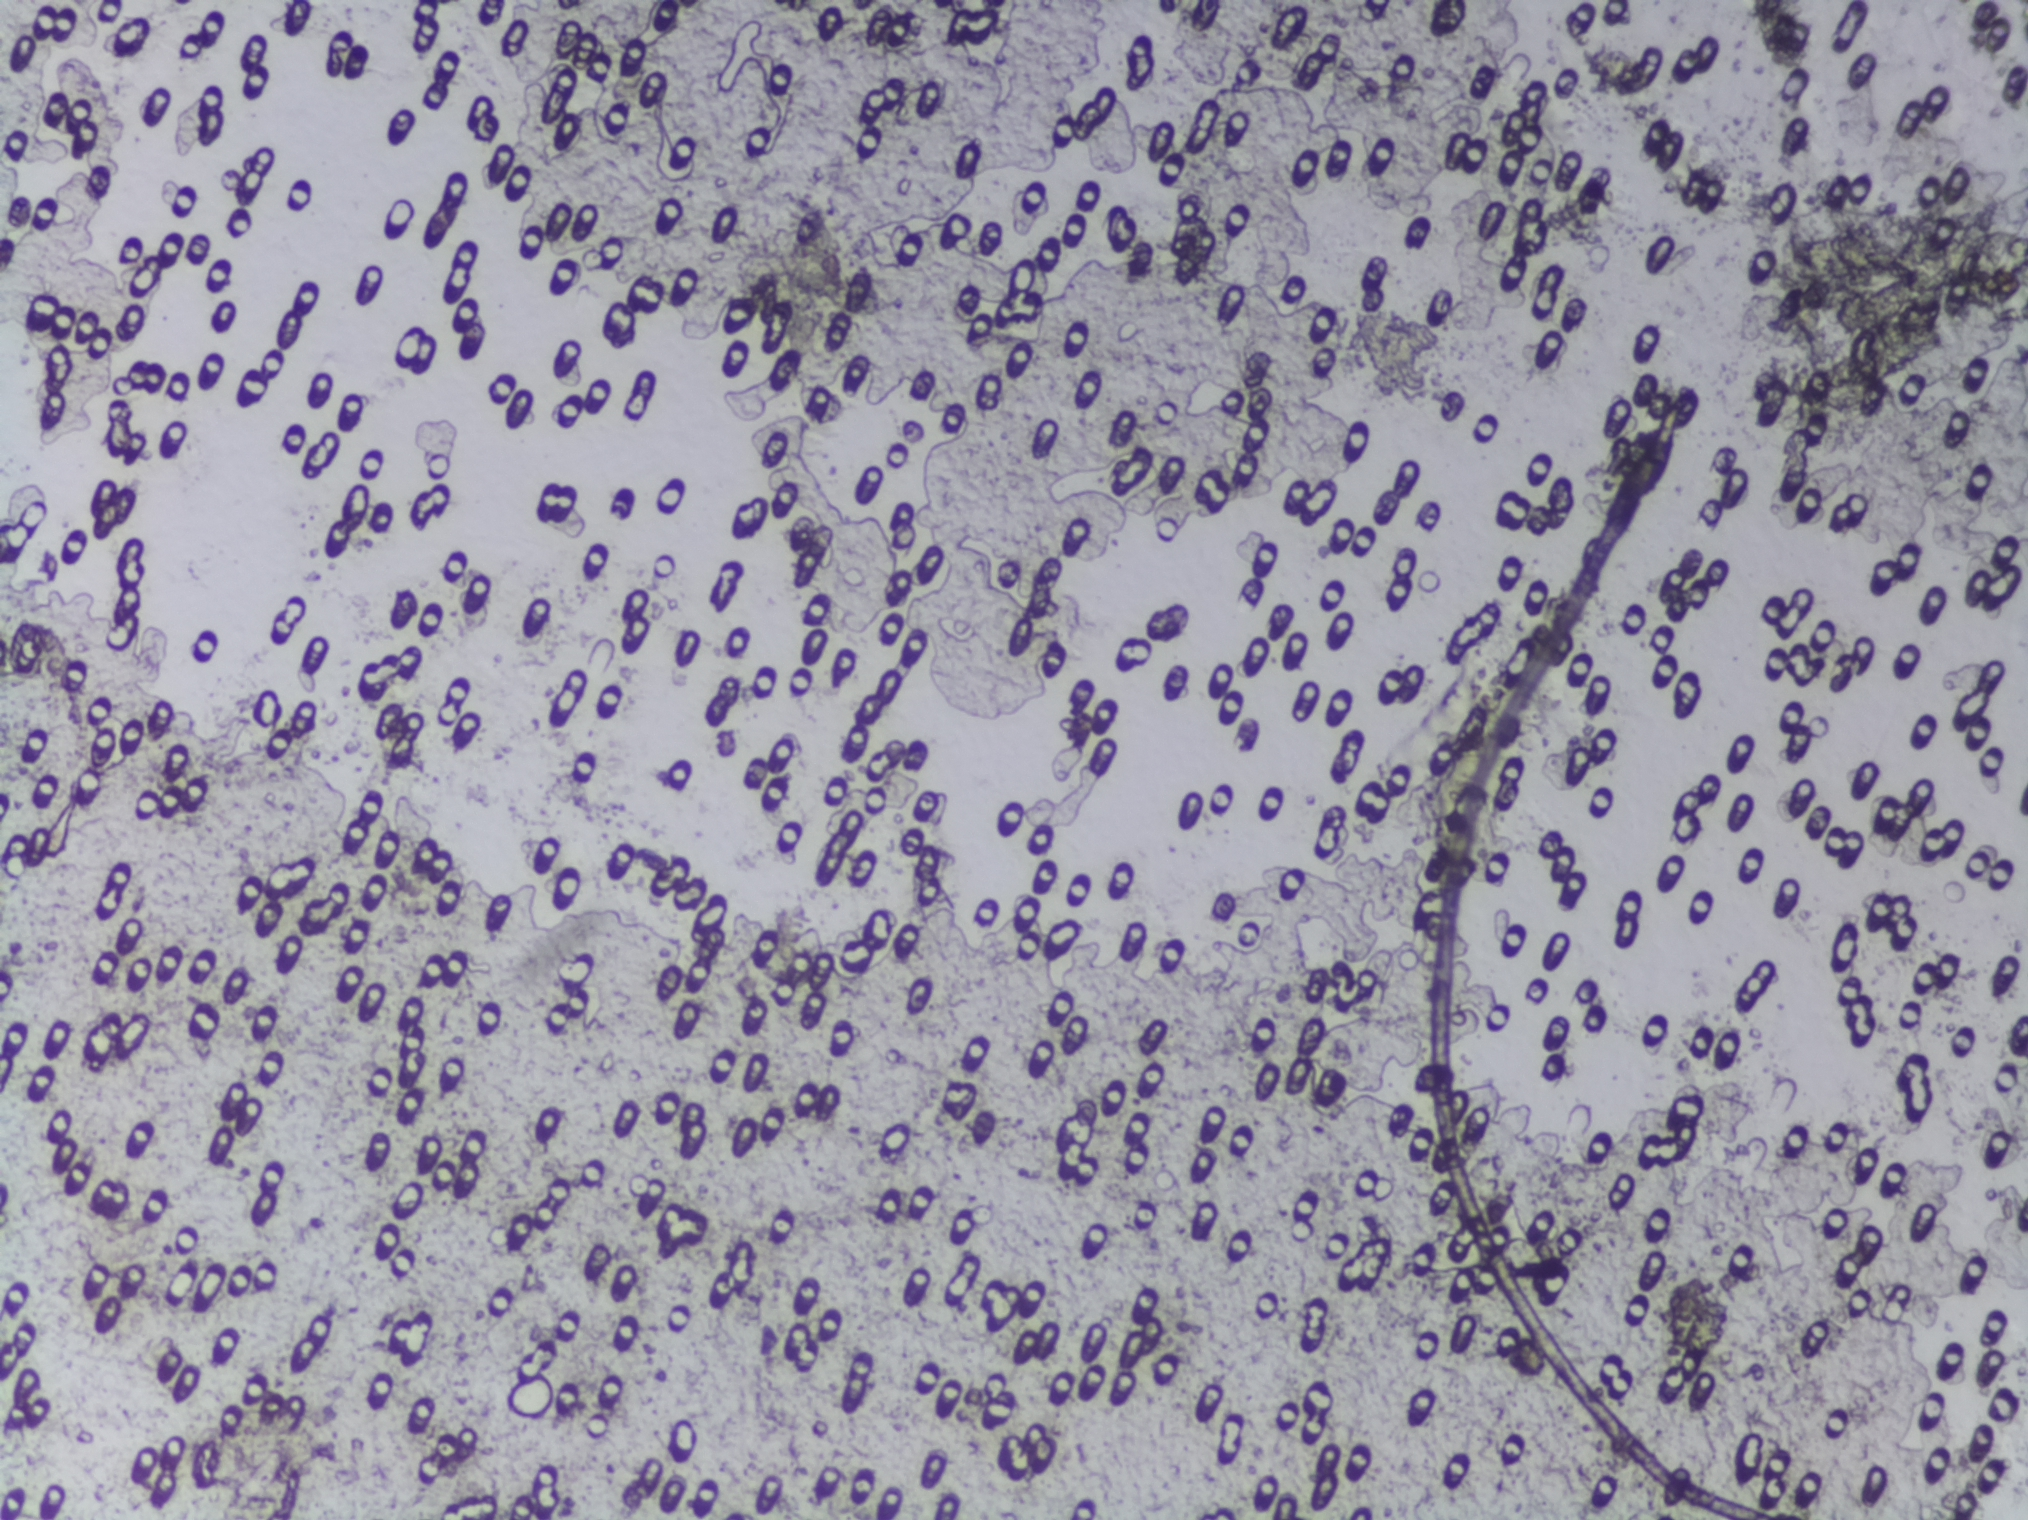
Urine filter membrane photographed through a 4× microscope objective.
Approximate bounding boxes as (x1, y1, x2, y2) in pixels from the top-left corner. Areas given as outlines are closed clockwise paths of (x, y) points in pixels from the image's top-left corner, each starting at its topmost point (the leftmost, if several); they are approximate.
The expert annotation marks no Schistosoma egg in this field of view.